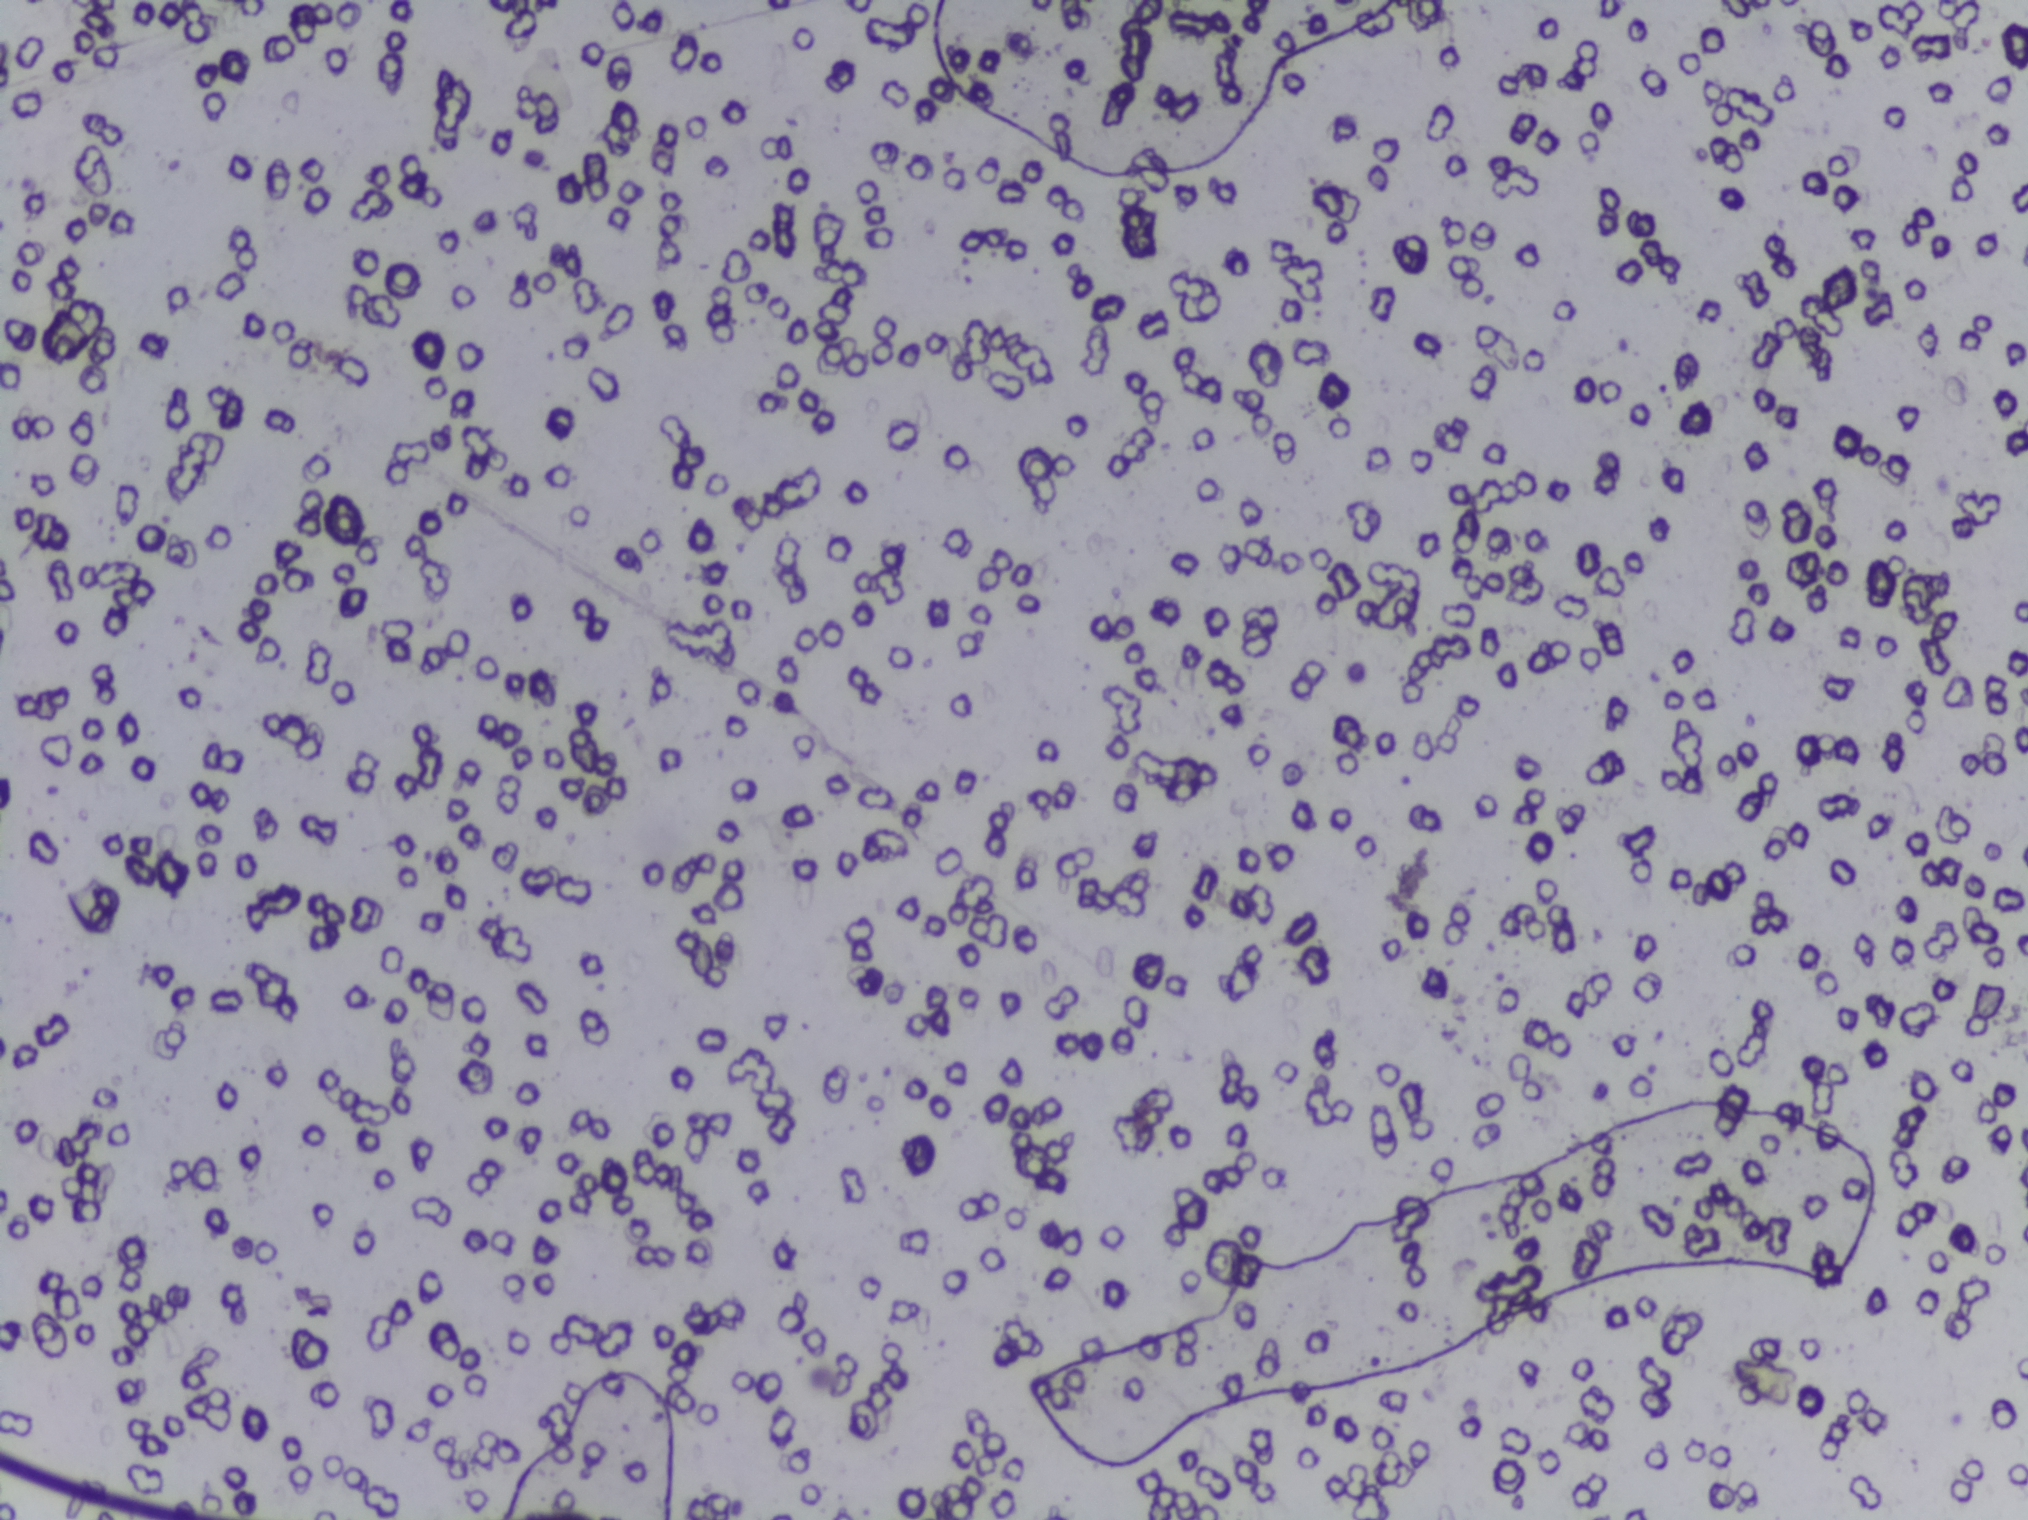
Urine filter membrane photographed through a 4× microscope objective.
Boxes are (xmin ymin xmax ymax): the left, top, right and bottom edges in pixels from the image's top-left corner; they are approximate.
No area of this image was outlined as a Schistosoma egg.